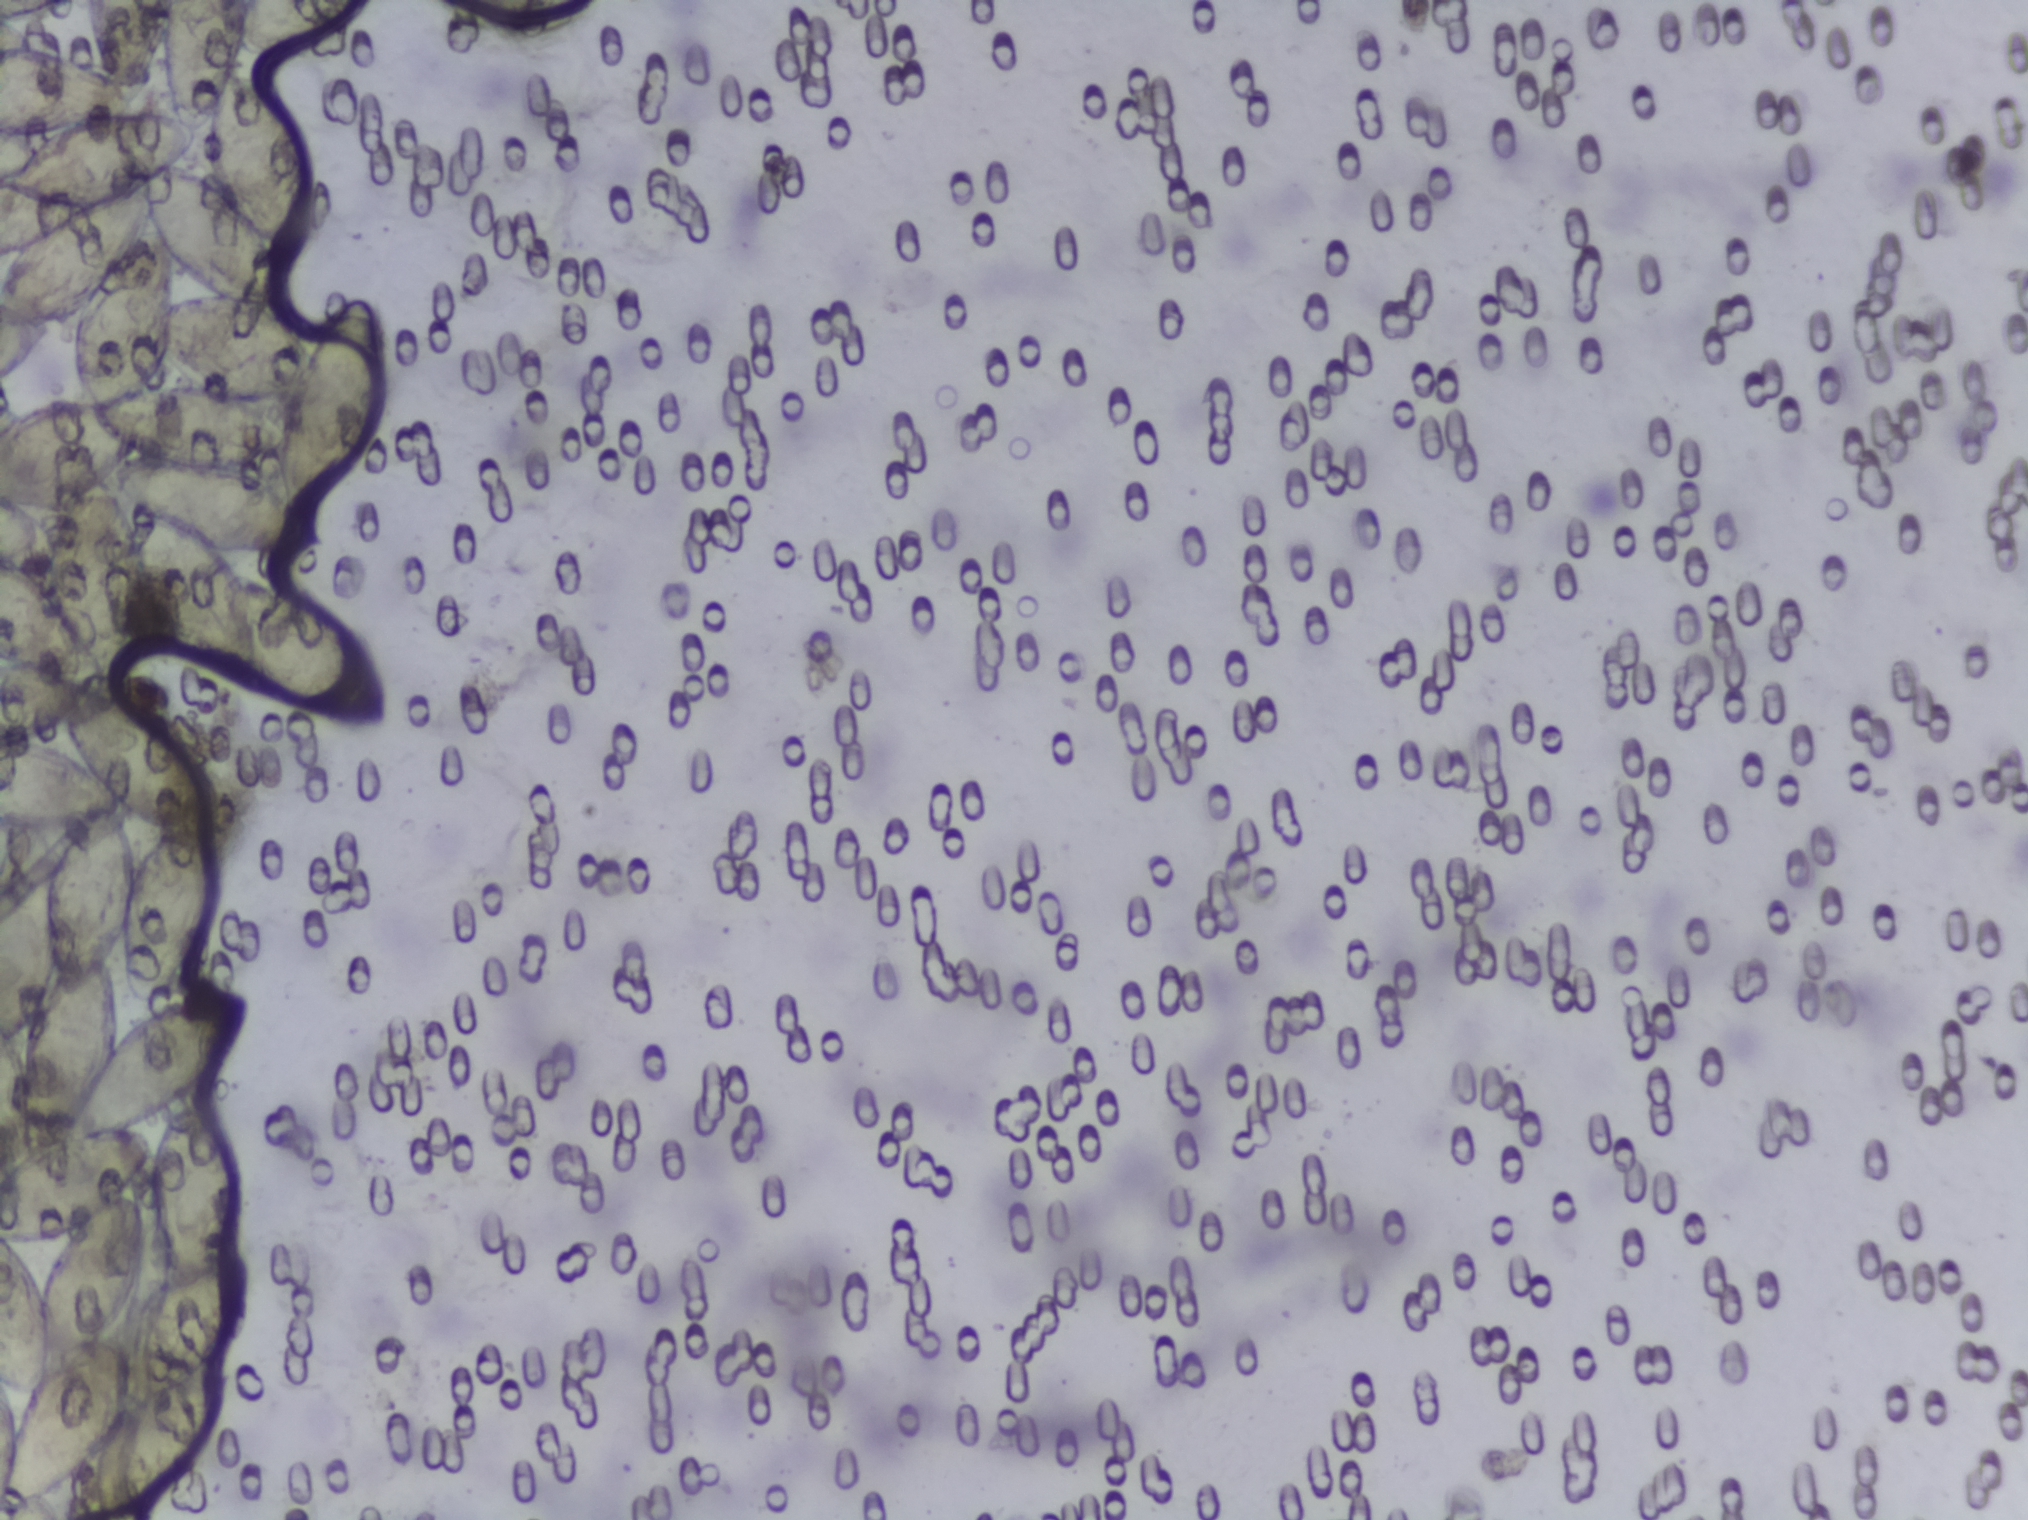
Urine filtration membrane under a 4× objective, photographed by an automated digital microscope.
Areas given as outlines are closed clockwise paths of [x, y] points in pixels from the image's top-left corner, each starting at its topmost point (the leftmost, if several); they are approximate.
Schistosoma eggs, outlined area: outline [0, 0], [67, 0], [13, 16], [30, 50], [91, 65], [106, 76], [88, 39], [83, 0], [362, 0], [311, 45], [258, 54], [241, 39], [229, 72], [275, 94], [295, 114], [311, 153], [307, 228], [296, 245], [278, 248], [290, 289], [289, 309], [281, 314], [308, 349], [332, 311], [350, 297], [370, 304], [387, 347], [383, 415], [356, 472], [311, 516], [329, 533], [329, 543], [232, 561], [243, 579], [303, 593], [352, 628], [384, 680], [387, 725], [344, 729], [277, 698], [260, 678], [260, 691], [247, 692], [189, 665], [174, 650], [147, 585], [142, 644], [125, 687], [82, 686], [176, 746], [215, 792], [215, 922], [190, 977], [167, 999], [230, 992], [249, 1001], [242, 1048], [223, 1077], [201, 1094], [227, 1120], [241, 1196], [233, 1252], [245, 1276], [246, 1303], [226, 1359], [224, 1408], [215, 1437], [161, 1495], [126, 1519], [74, 1513], [70, 1477], [39, 1499], [0, 1513], [0, 1173], [35, 1145], [26, 1131], [18, 1081], [25, 1036], [0, 1038], [0, 850], [20, 824], [0, 818], [0, 425], [45, 403], [83, 402], [69, 356], [73, 318], [46, 324], [34, 351], [0, 384], [0, 275], [12, 258], [0, 257] (eggs clustered together; reaching the left, top and bottom edges of the frame). An outlined area can hold more than one egg.